Urine filter membrane photographed through a 4× microscope objective. The field of view is about 1.5 mm × 1.1 mm.
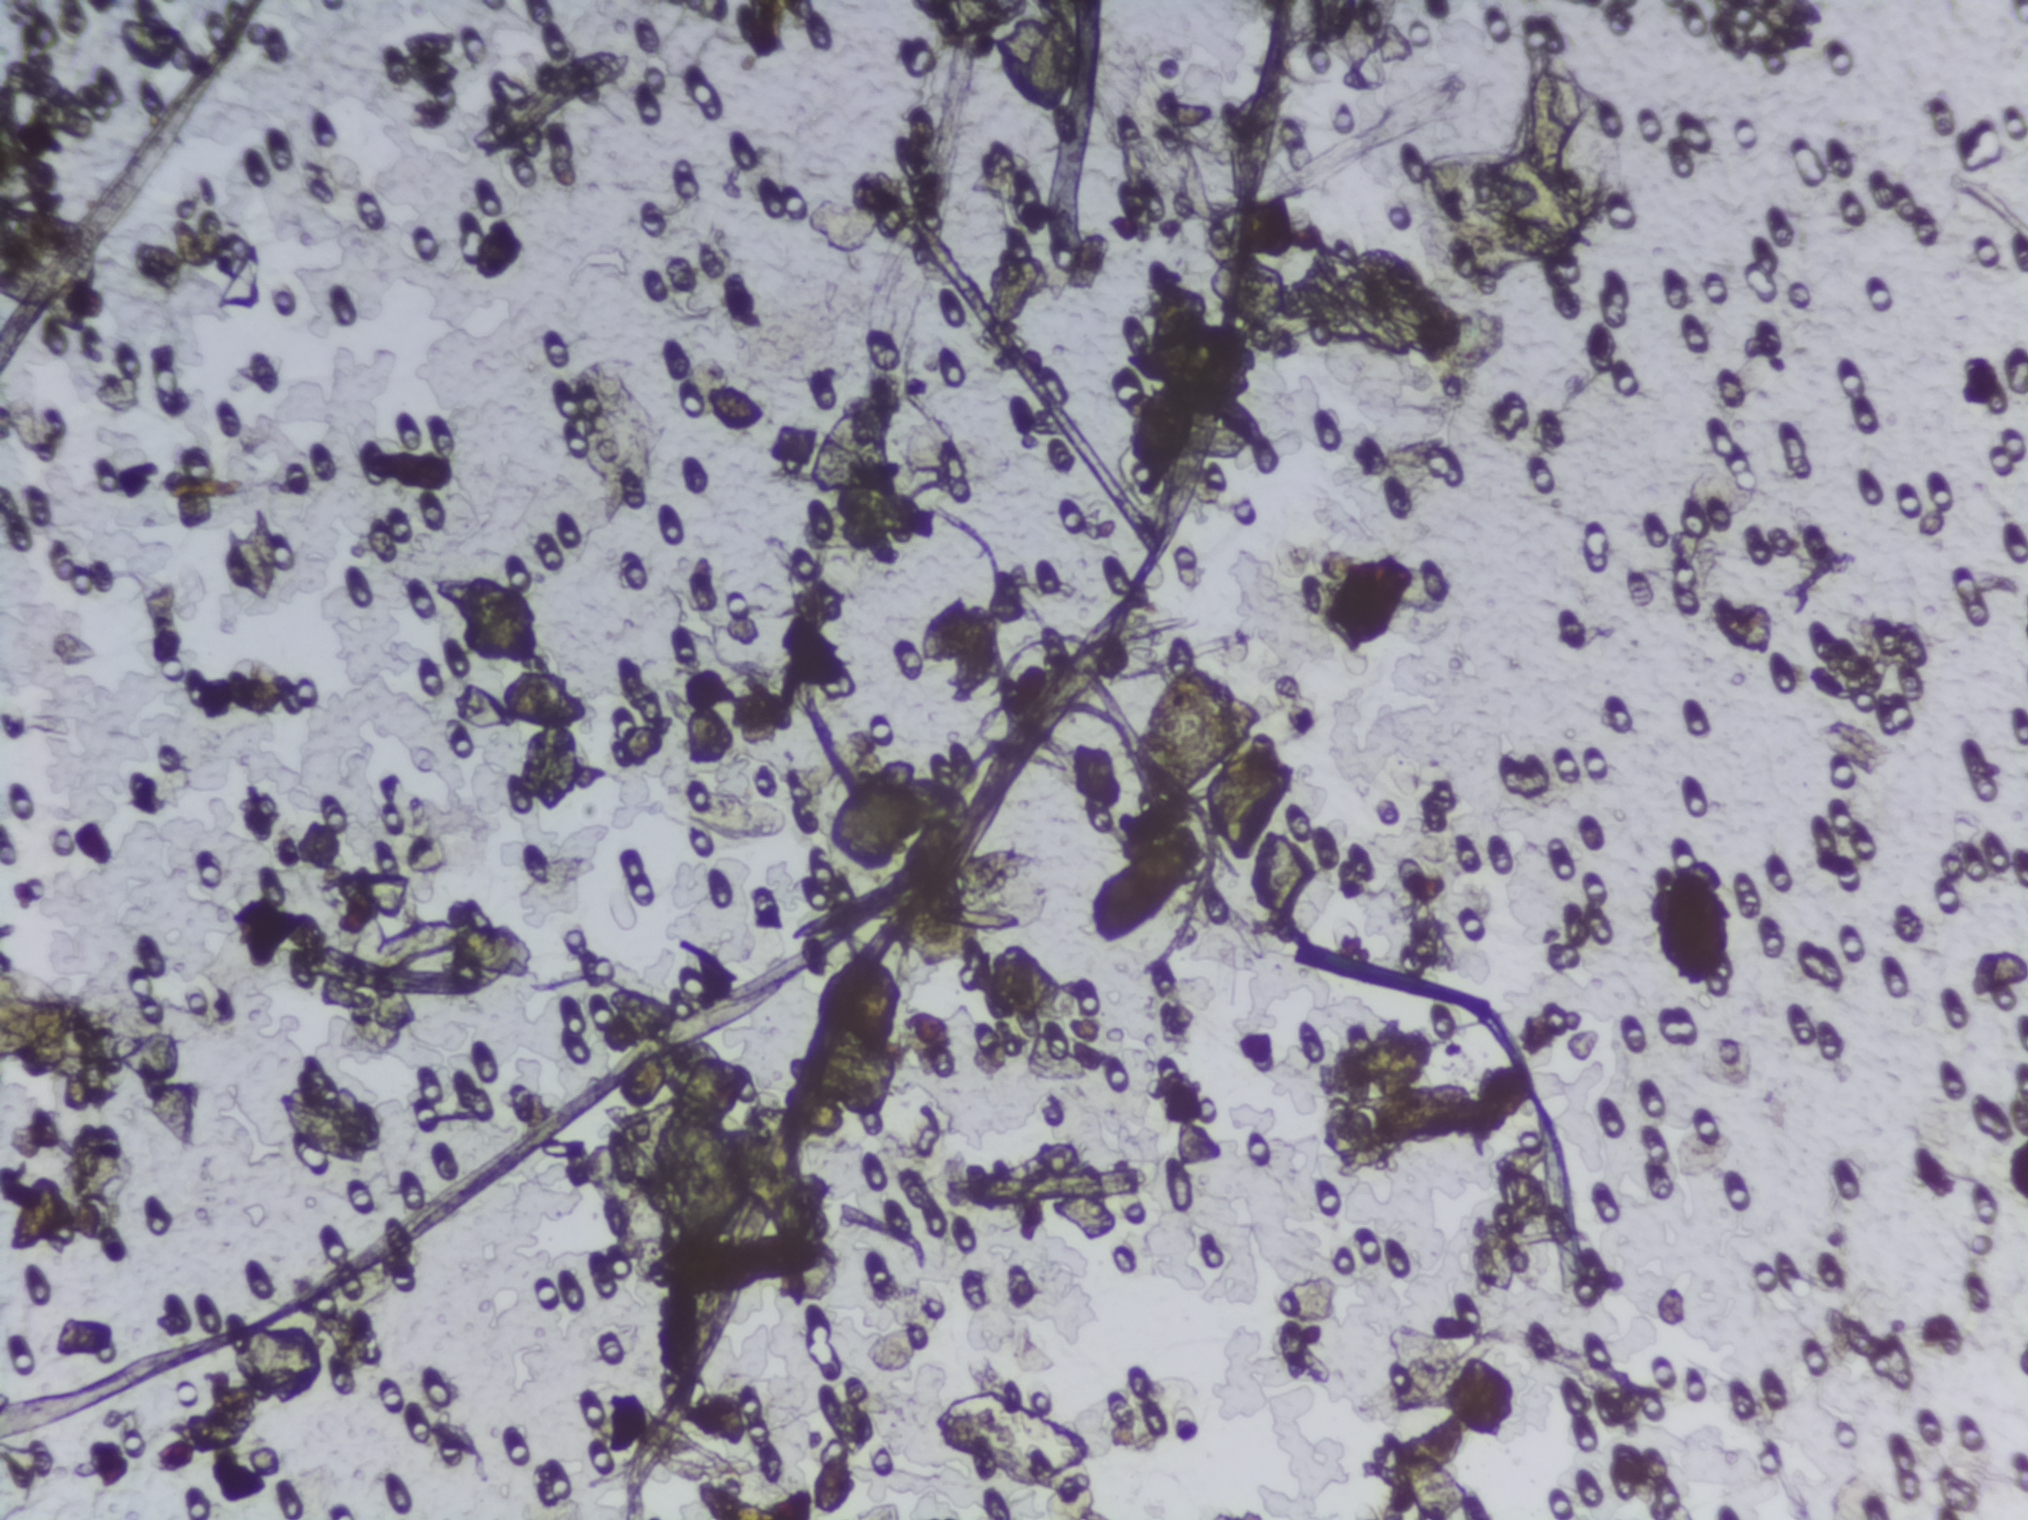
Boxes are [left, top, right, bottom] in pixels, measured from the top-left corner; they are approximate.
Areas outlined as Schistosoma eggs:
1. [1408, 139, 1602, 265]
Eggs that touch can end up inside the same outlined area.